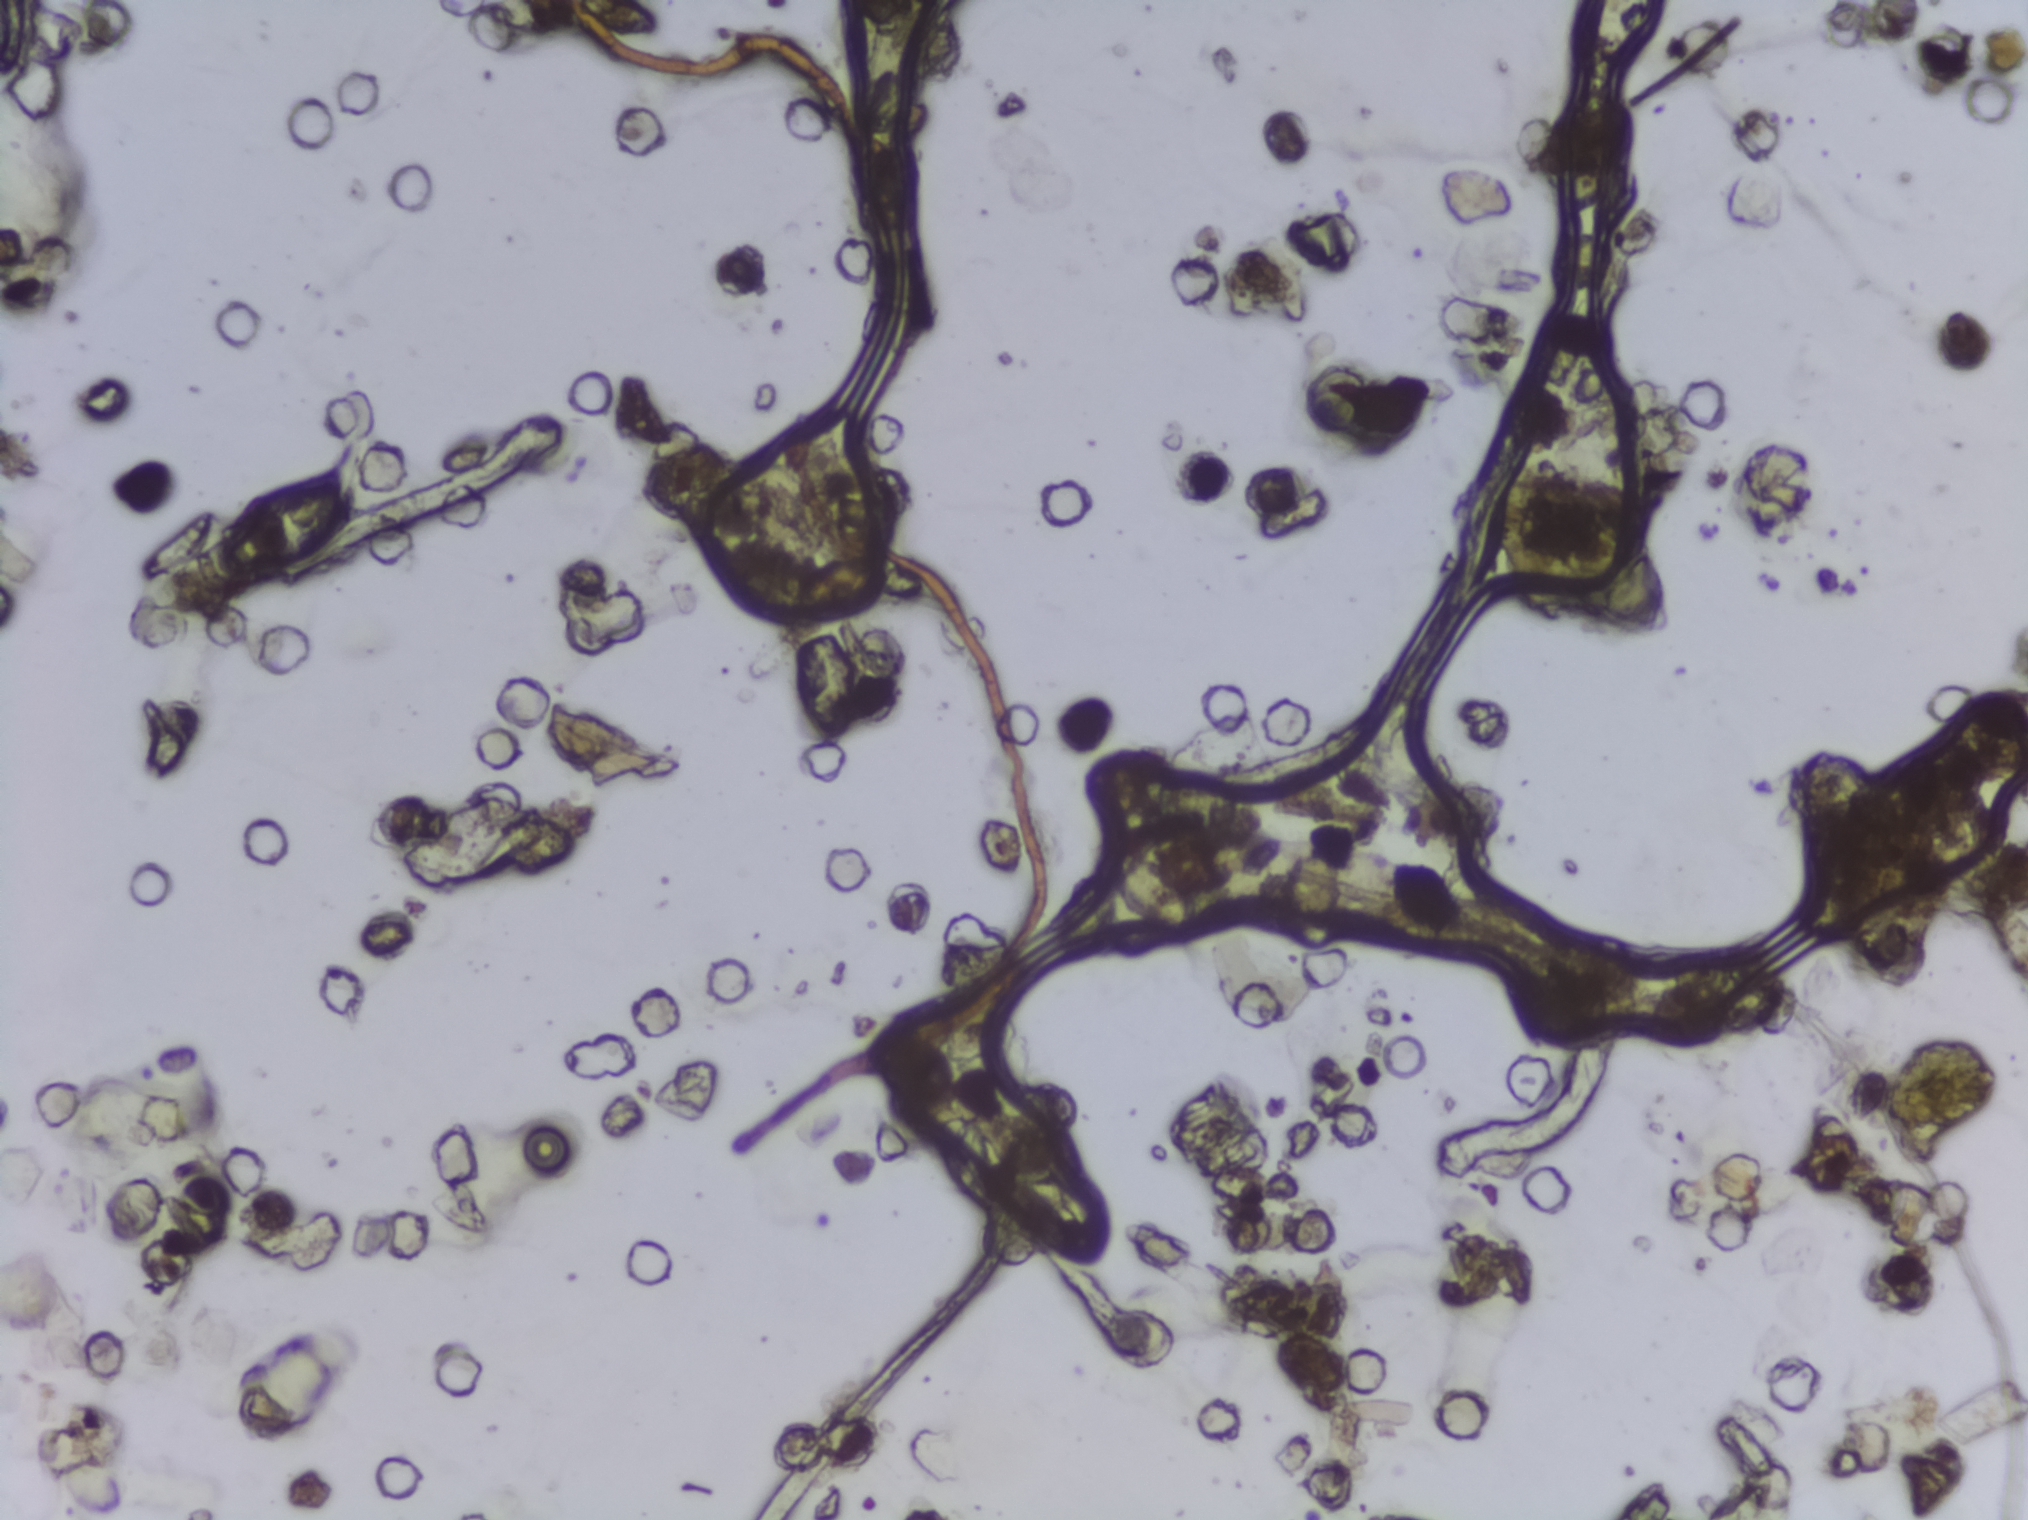
Urine filter membrane photographed through a 4× microscope objective.
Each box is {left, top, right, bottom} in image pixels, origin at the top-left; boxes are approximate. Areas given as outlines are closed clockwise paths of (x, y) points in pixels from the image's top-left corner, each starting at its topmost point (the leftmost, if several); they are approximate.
Schistosoma eggs: none outlined.